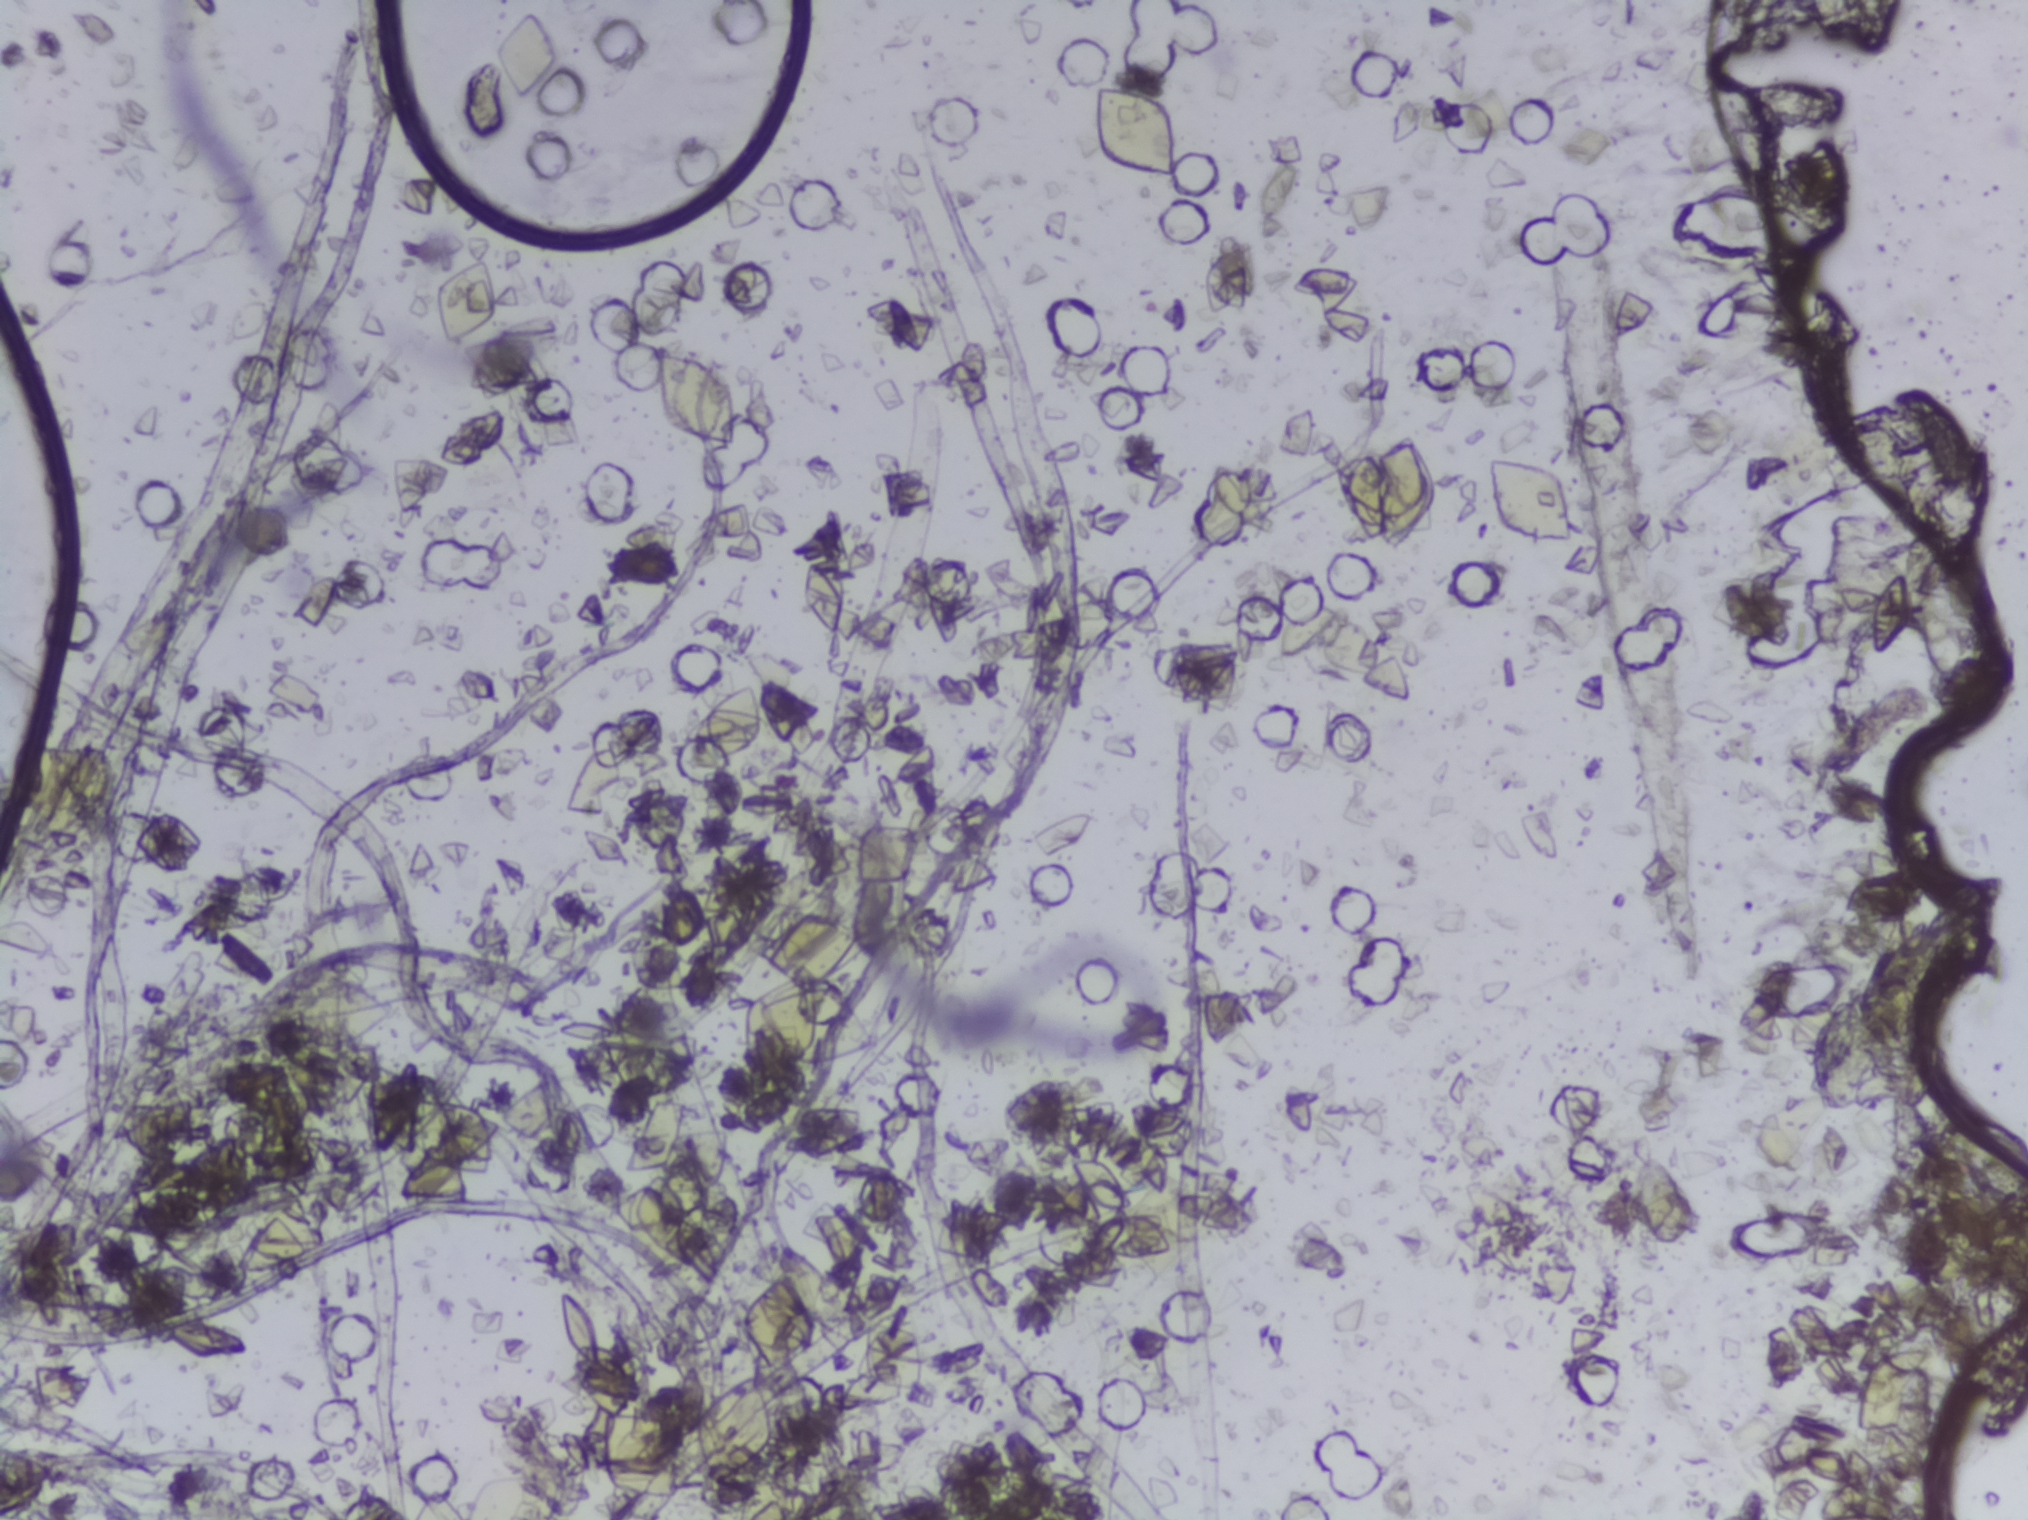
One field of view of a urine filter membrane, 4× objective, 2028 × 1520 pixels.
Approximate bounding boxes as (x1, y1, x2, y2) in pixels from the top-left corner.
No Schistosoma egg is outlined in this image's expert annotation.